Urine filter membrane photographed through a 4× microscope objective.
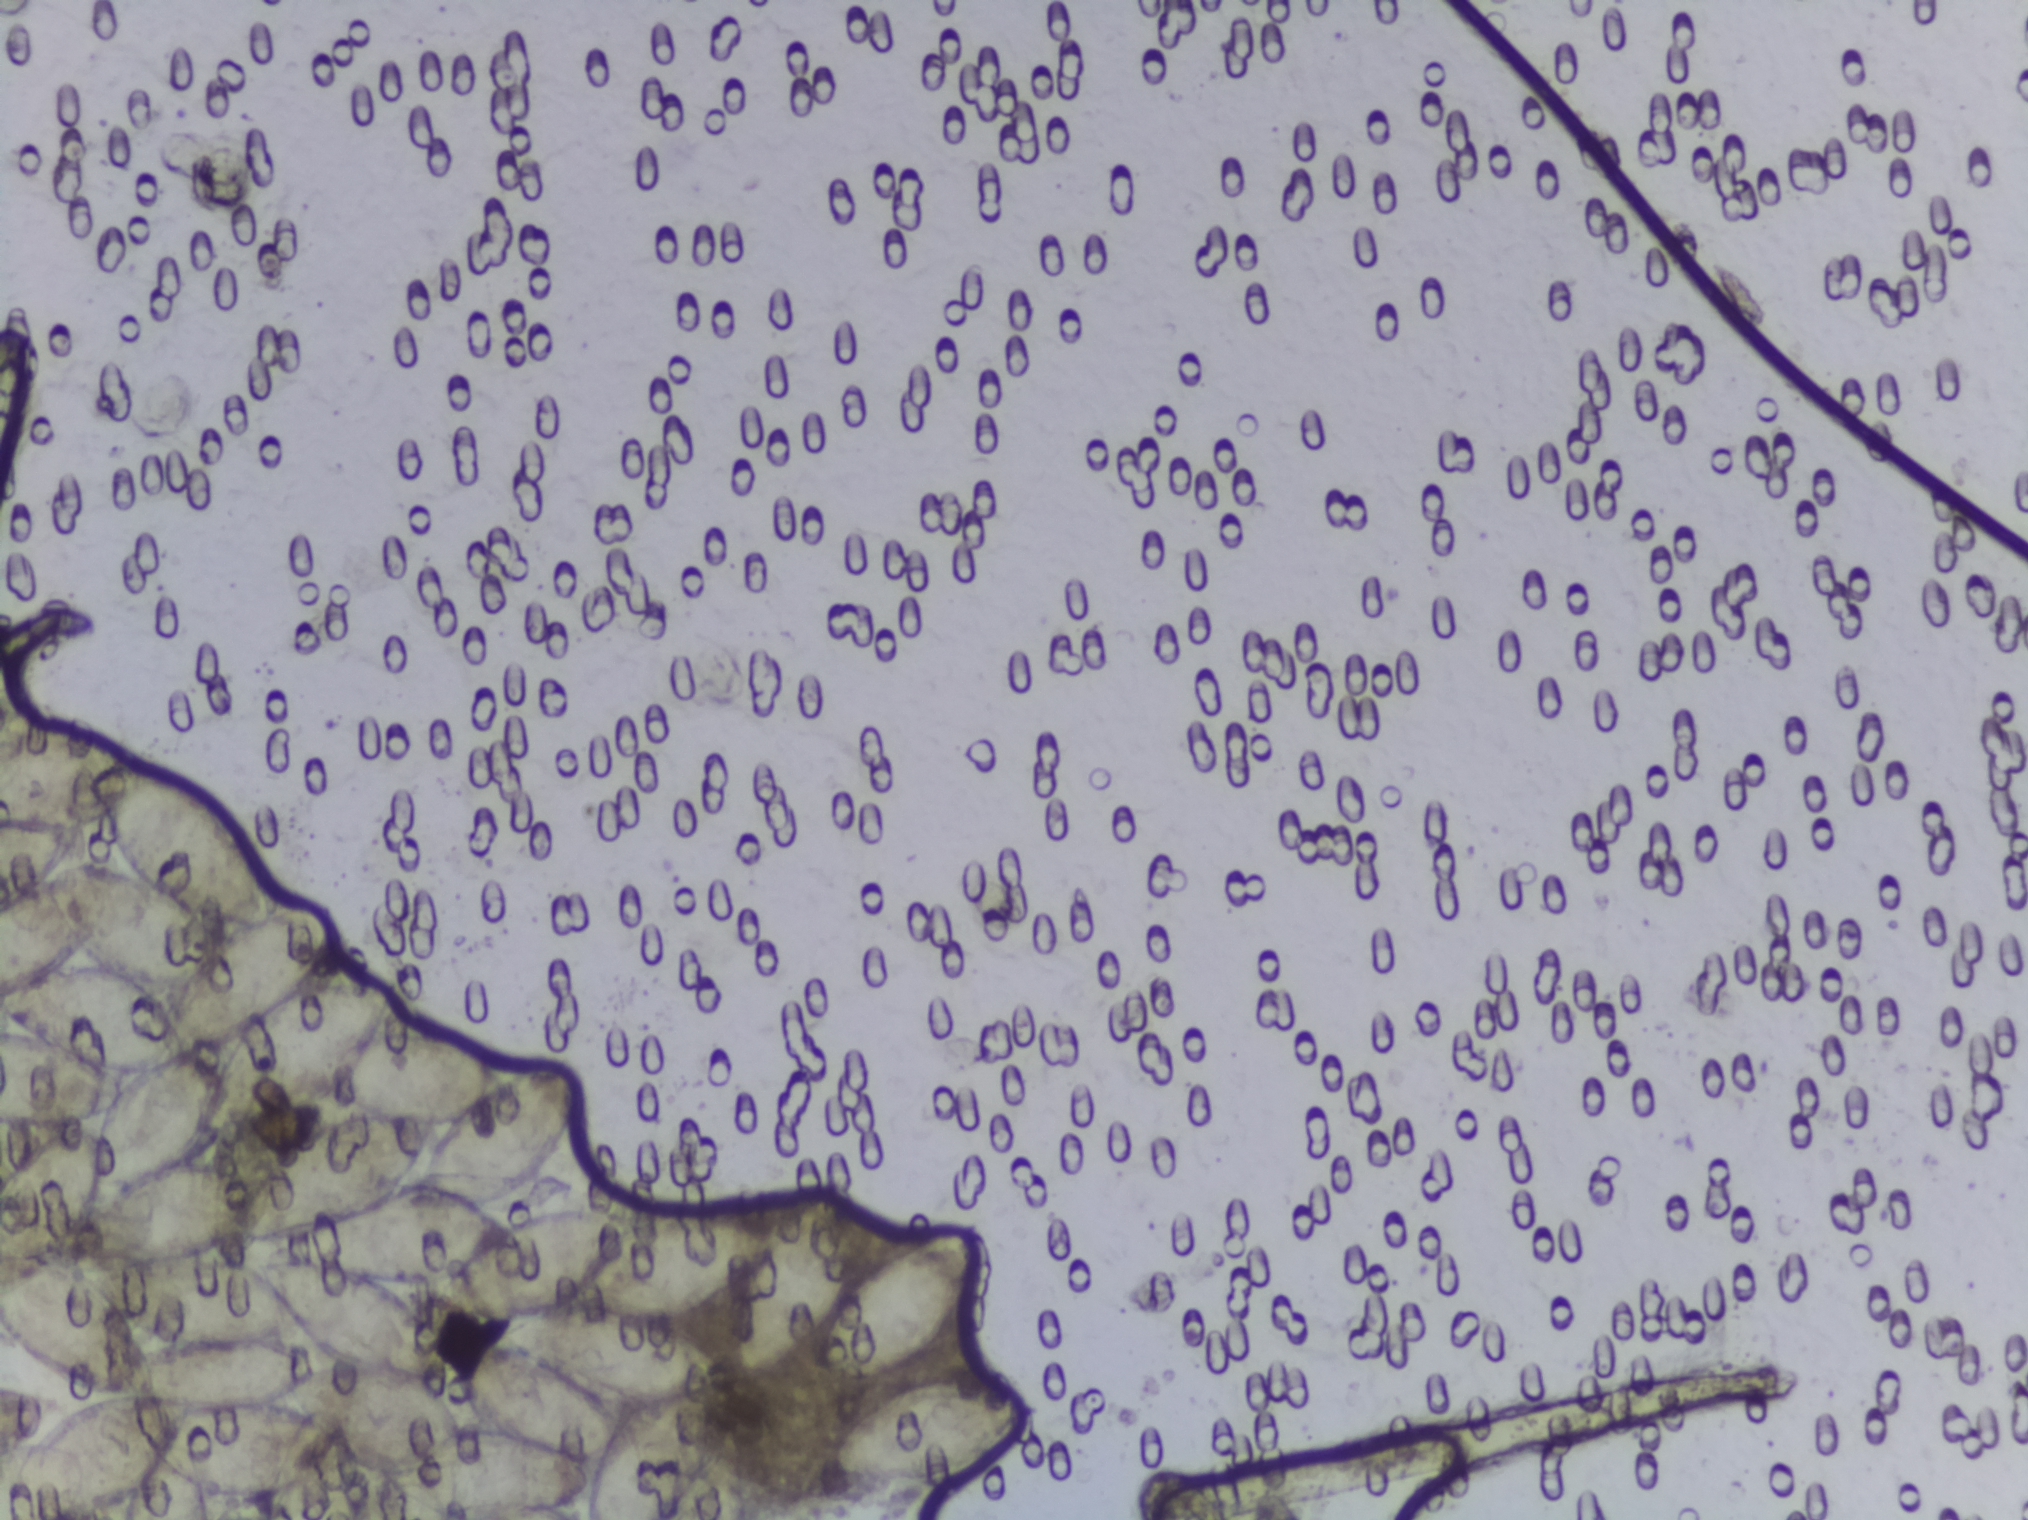
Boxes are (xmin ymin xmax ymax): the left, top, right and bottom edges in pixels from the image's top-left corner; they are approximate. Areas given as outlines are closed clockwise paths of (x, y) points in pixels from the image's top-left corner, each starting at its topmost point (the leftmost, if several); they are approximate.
Findings: two areas outlined as Schistosoma eggs. Locations, left to right: outline (0, 716), (50, 716), (84, 726), (107, 740), (120, 759), (160, 768), (222, 802), (255, 840), (278, 890), (301, 892), (337, 914), (337, 944), (323, 974), (384, 974), (392, 980), (377, 1028), (447, 1036), (502, 1071), (560, 1063), (577, 1074), (581, 1106), (572, 1135), (553, 1169), (504, 1206), (513, 1216), (548, 1206), (613, 1212), (624, 1219), (647, 1210), (696, 1208), (770, 1227), (791, 1196), (826, 1177), (846, 1210), (851, 1281), (877, 1253), (921, 1232), (977, 1221), (975, 1272), (957, 1324), (909, 1369), (875, 1380), (831, 1381), (815, 1364), (813, 1348), (767, 1380), (735, 1367), (736, 1284), (696, 1314), (661, 1322), (707, 1342), (728, 1363), (730, 1375), (720, 1386), (726, 1424), (714, 1460), (676, 1519), (583, 1519), (582, 1486), (554, 1510), (526, 1519), (446, 1518), (403, 1494), (389, 1475), (357, 1465), (299, 1493), (208, 1499), (211, 1519), (118, 1519), (117, 1513), (101, 1519), (2, 1517), (0, 1380), (52, 1396), (71, 1410), (113, 1397), (32, 1361), (0, 1333), (2, 1168), (30, 1140), (60, 1128), (0, 1131) (eggs clustered together; reaching the left and bottom edges of the frame); box (xmin=836 ymin=1381 xmax=1039 ymax=1484). Eggs that touch can end up inside the same outlined area.